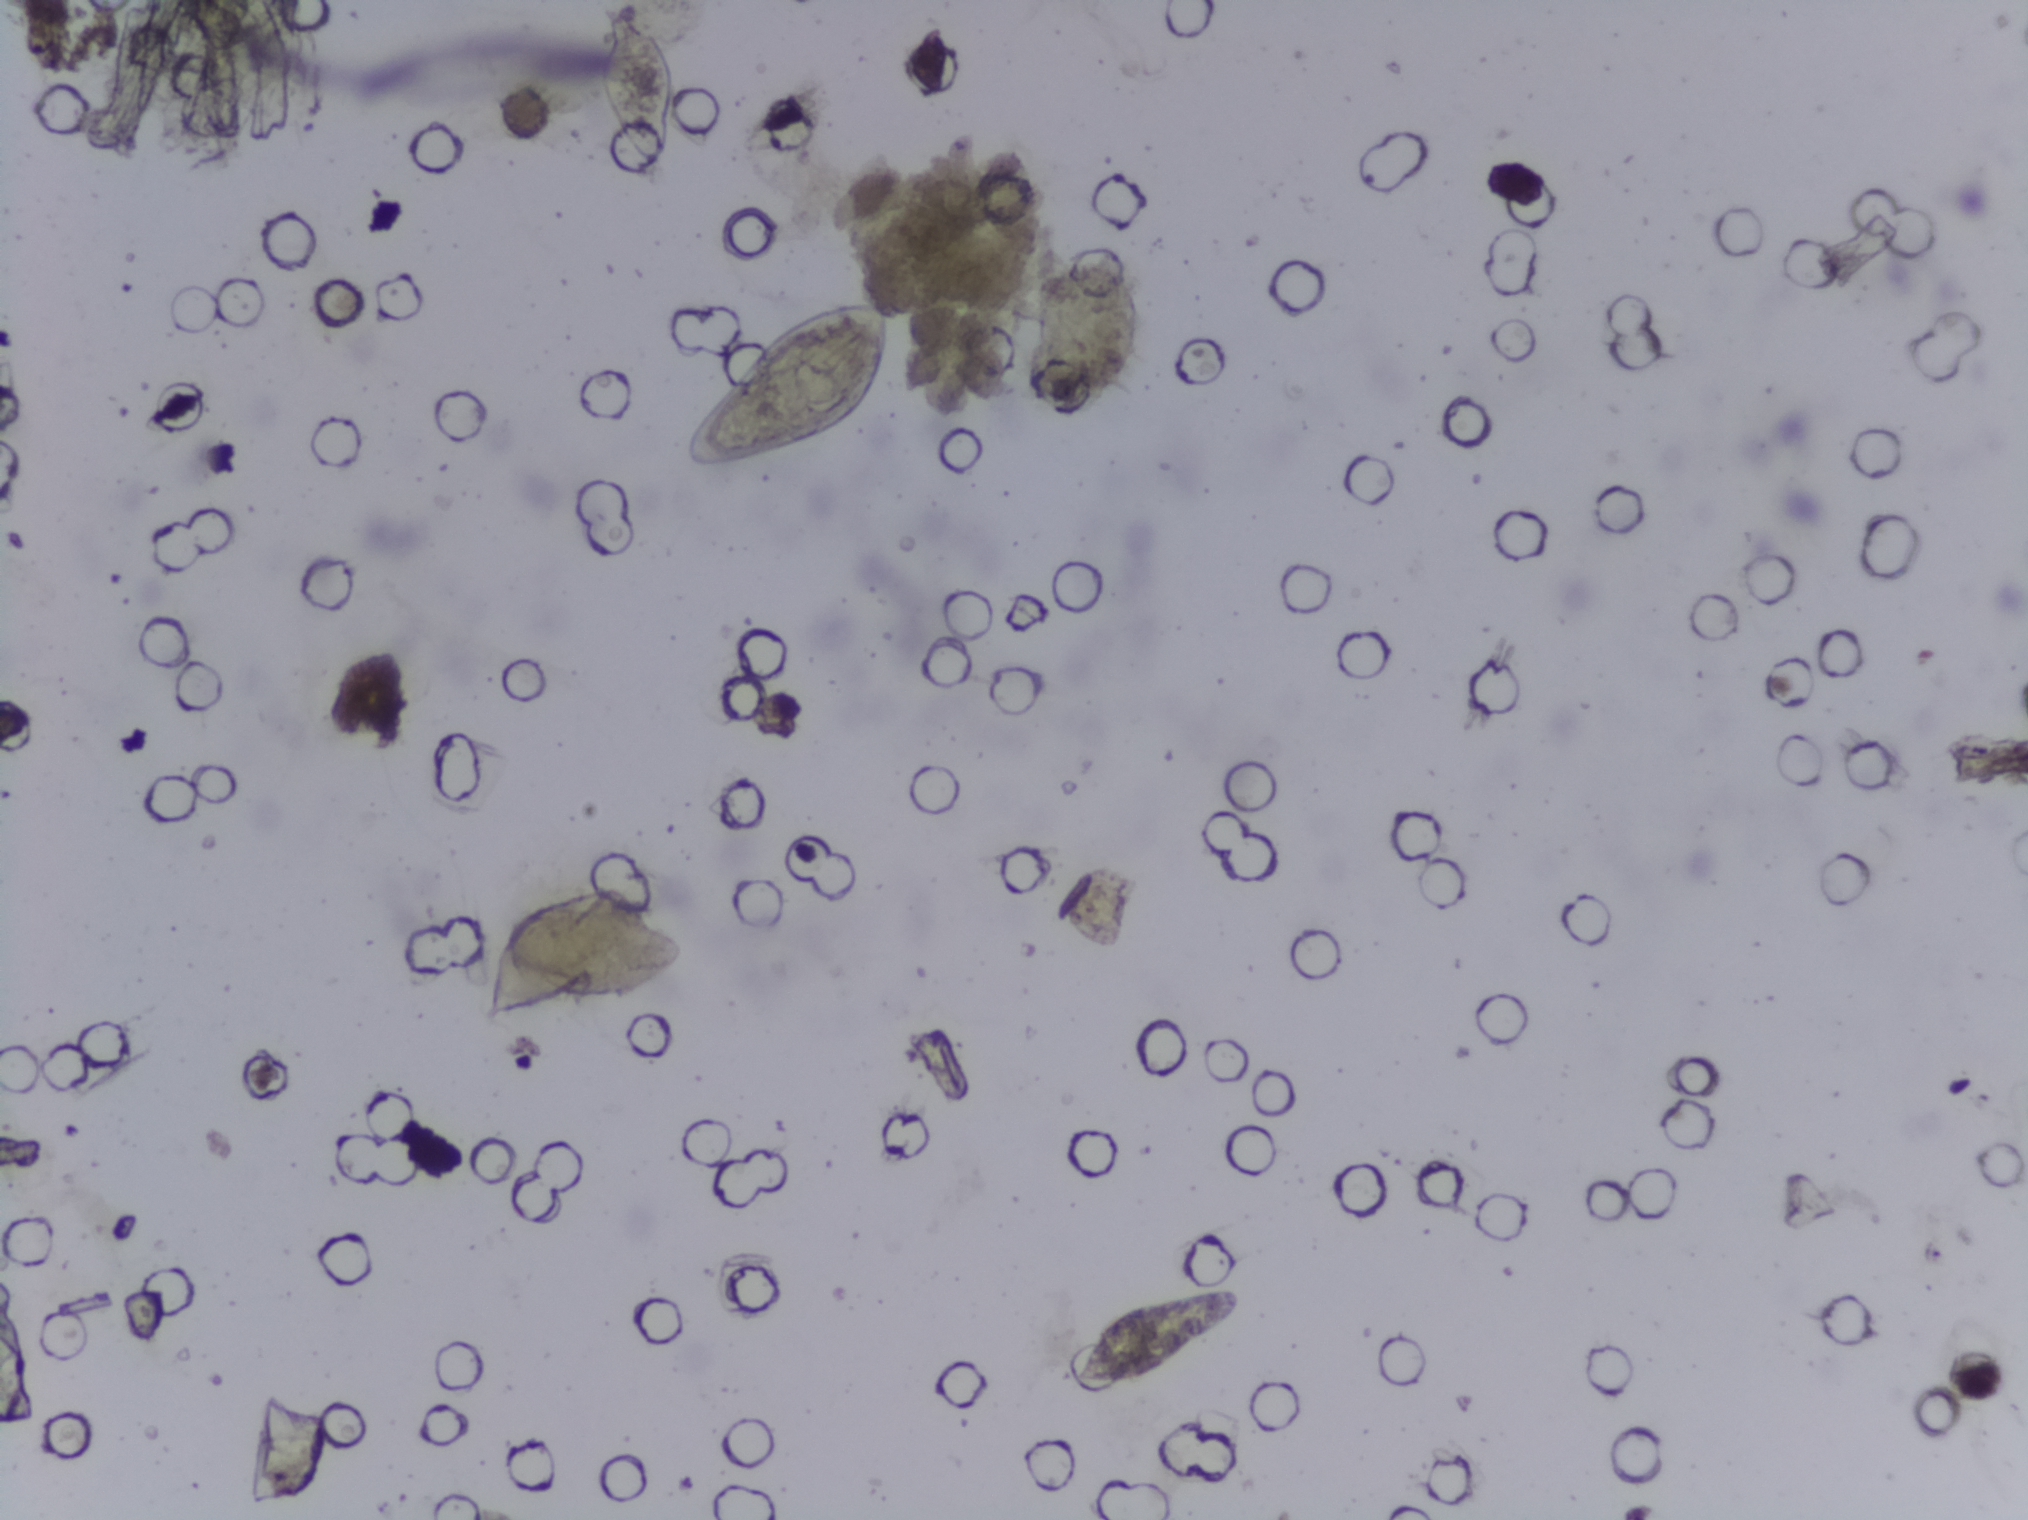
Microscope photograph (4× objective) of a membrane that a urine sample was filtered through. The image covers about 1.5 × 1.1 mm of the membrane.
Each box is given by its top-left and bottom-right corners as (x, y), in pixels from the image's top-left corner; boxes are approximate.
Schistosoma eggs are outlined in three areas of this image, listed from left to right: top-left (483, 886), bottom-right (686, 1019); top-left (599, 8), bottom-right (672, 168); top-left (679, 295), bottom-right (891, 472). An outlined area can hold more than one egg.